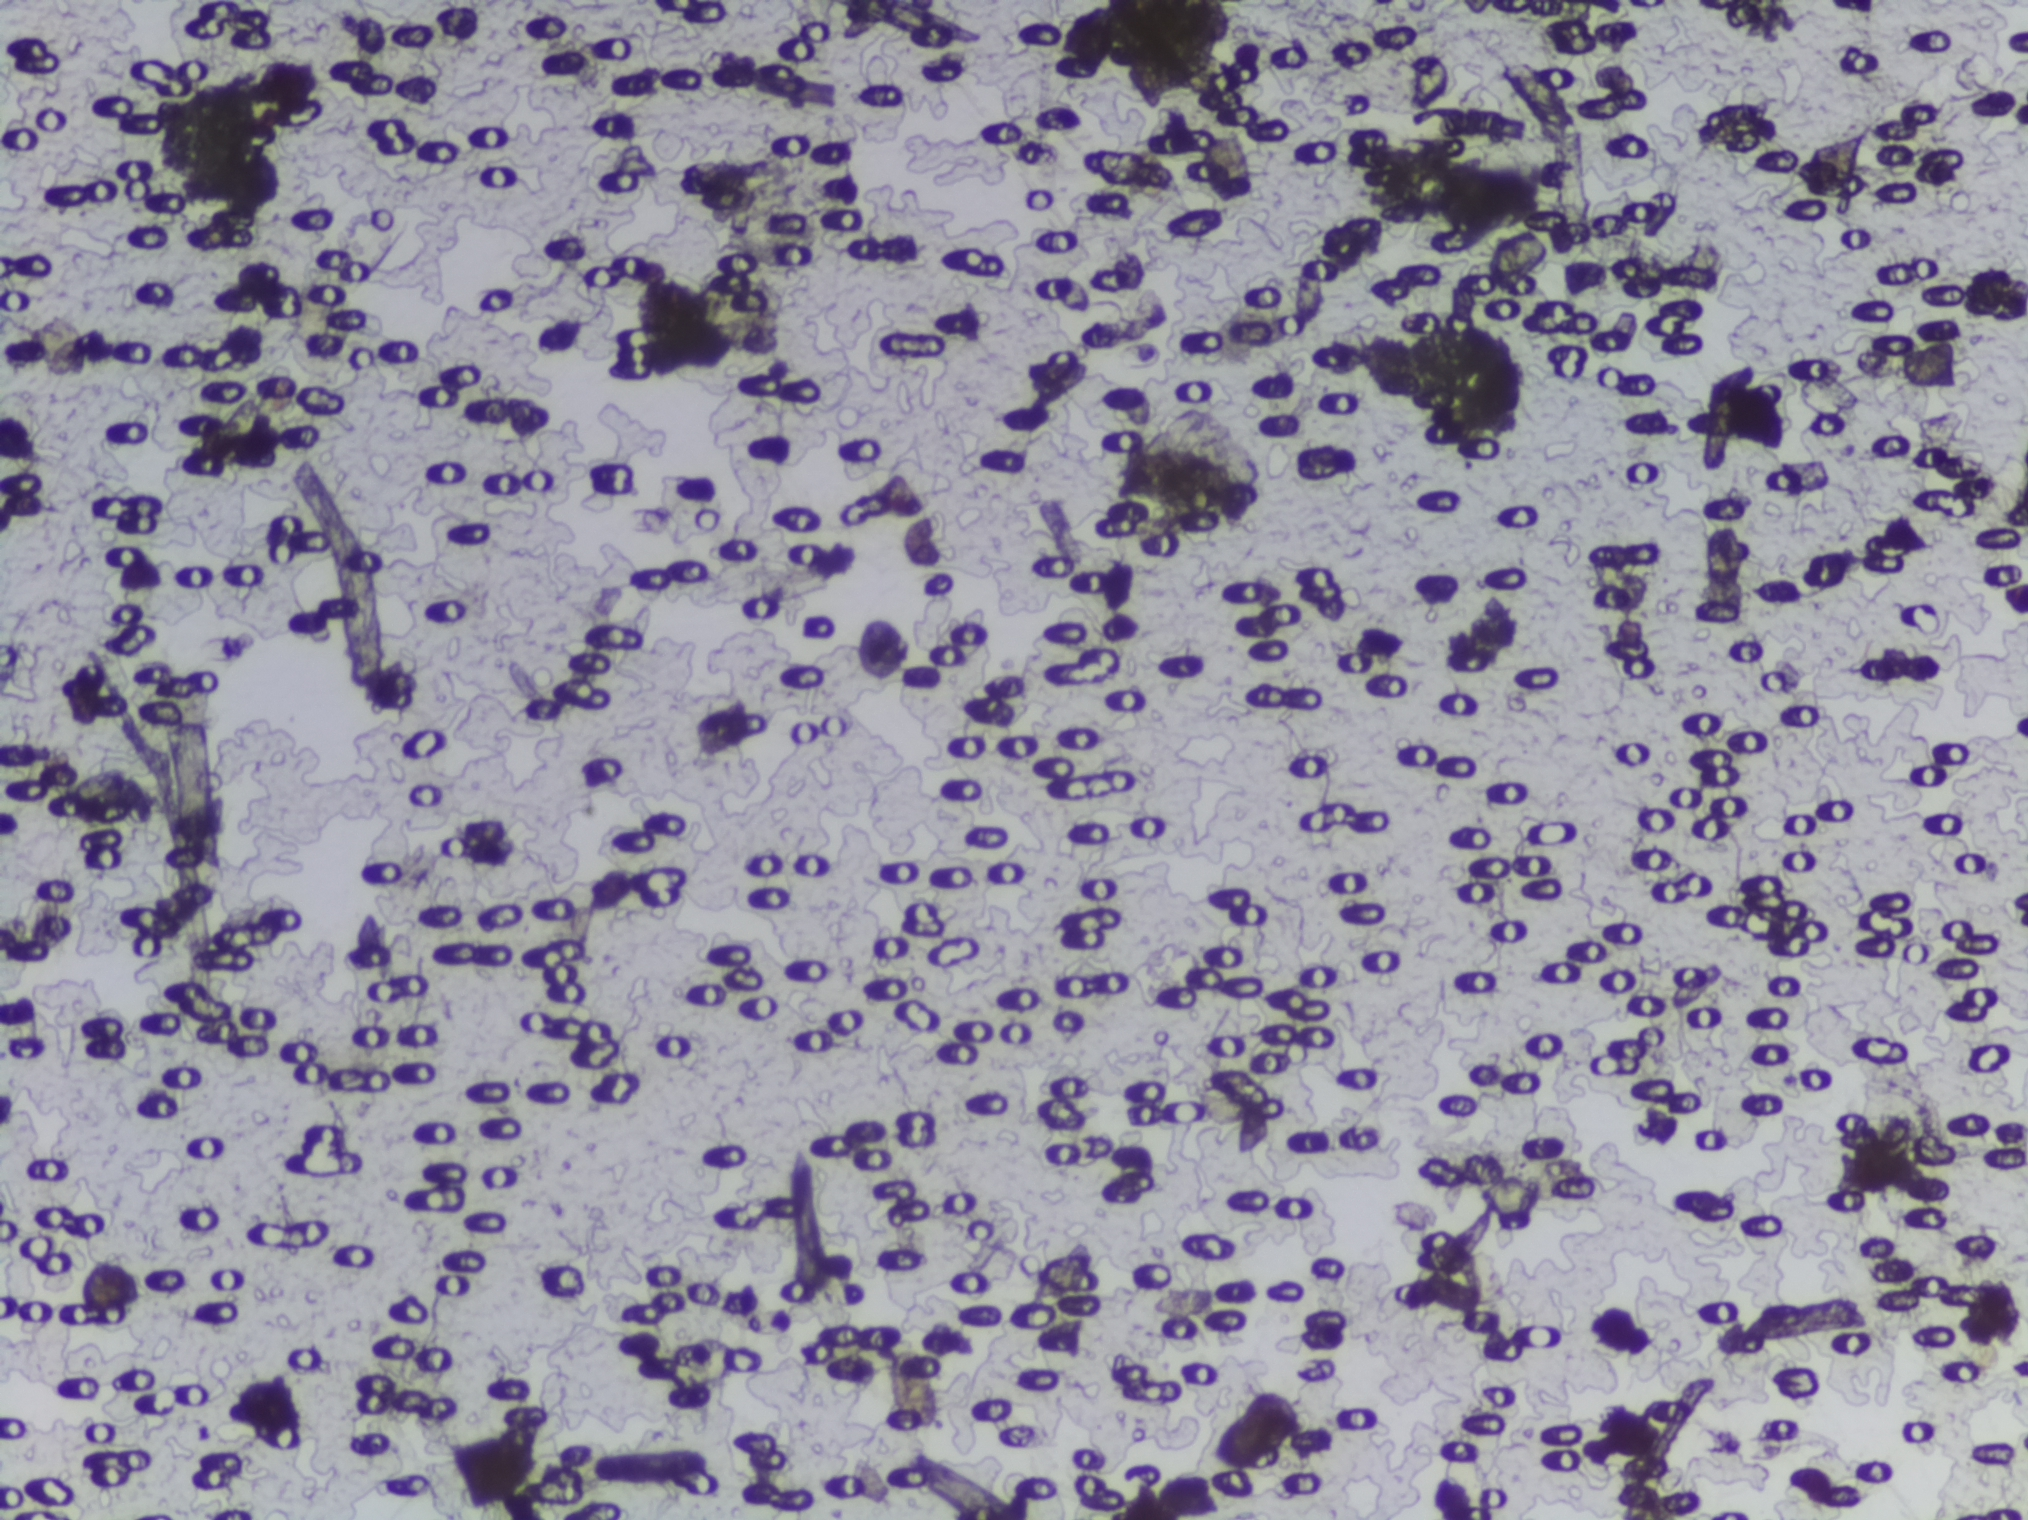
One field of view of a urine filter membrane, 4× objective, 2028 × 1520 pixels.
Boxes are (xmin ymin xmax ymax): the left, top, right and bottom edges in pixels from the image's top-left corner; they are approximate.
The expert annotation outlines no Schistosoma egg in this image.